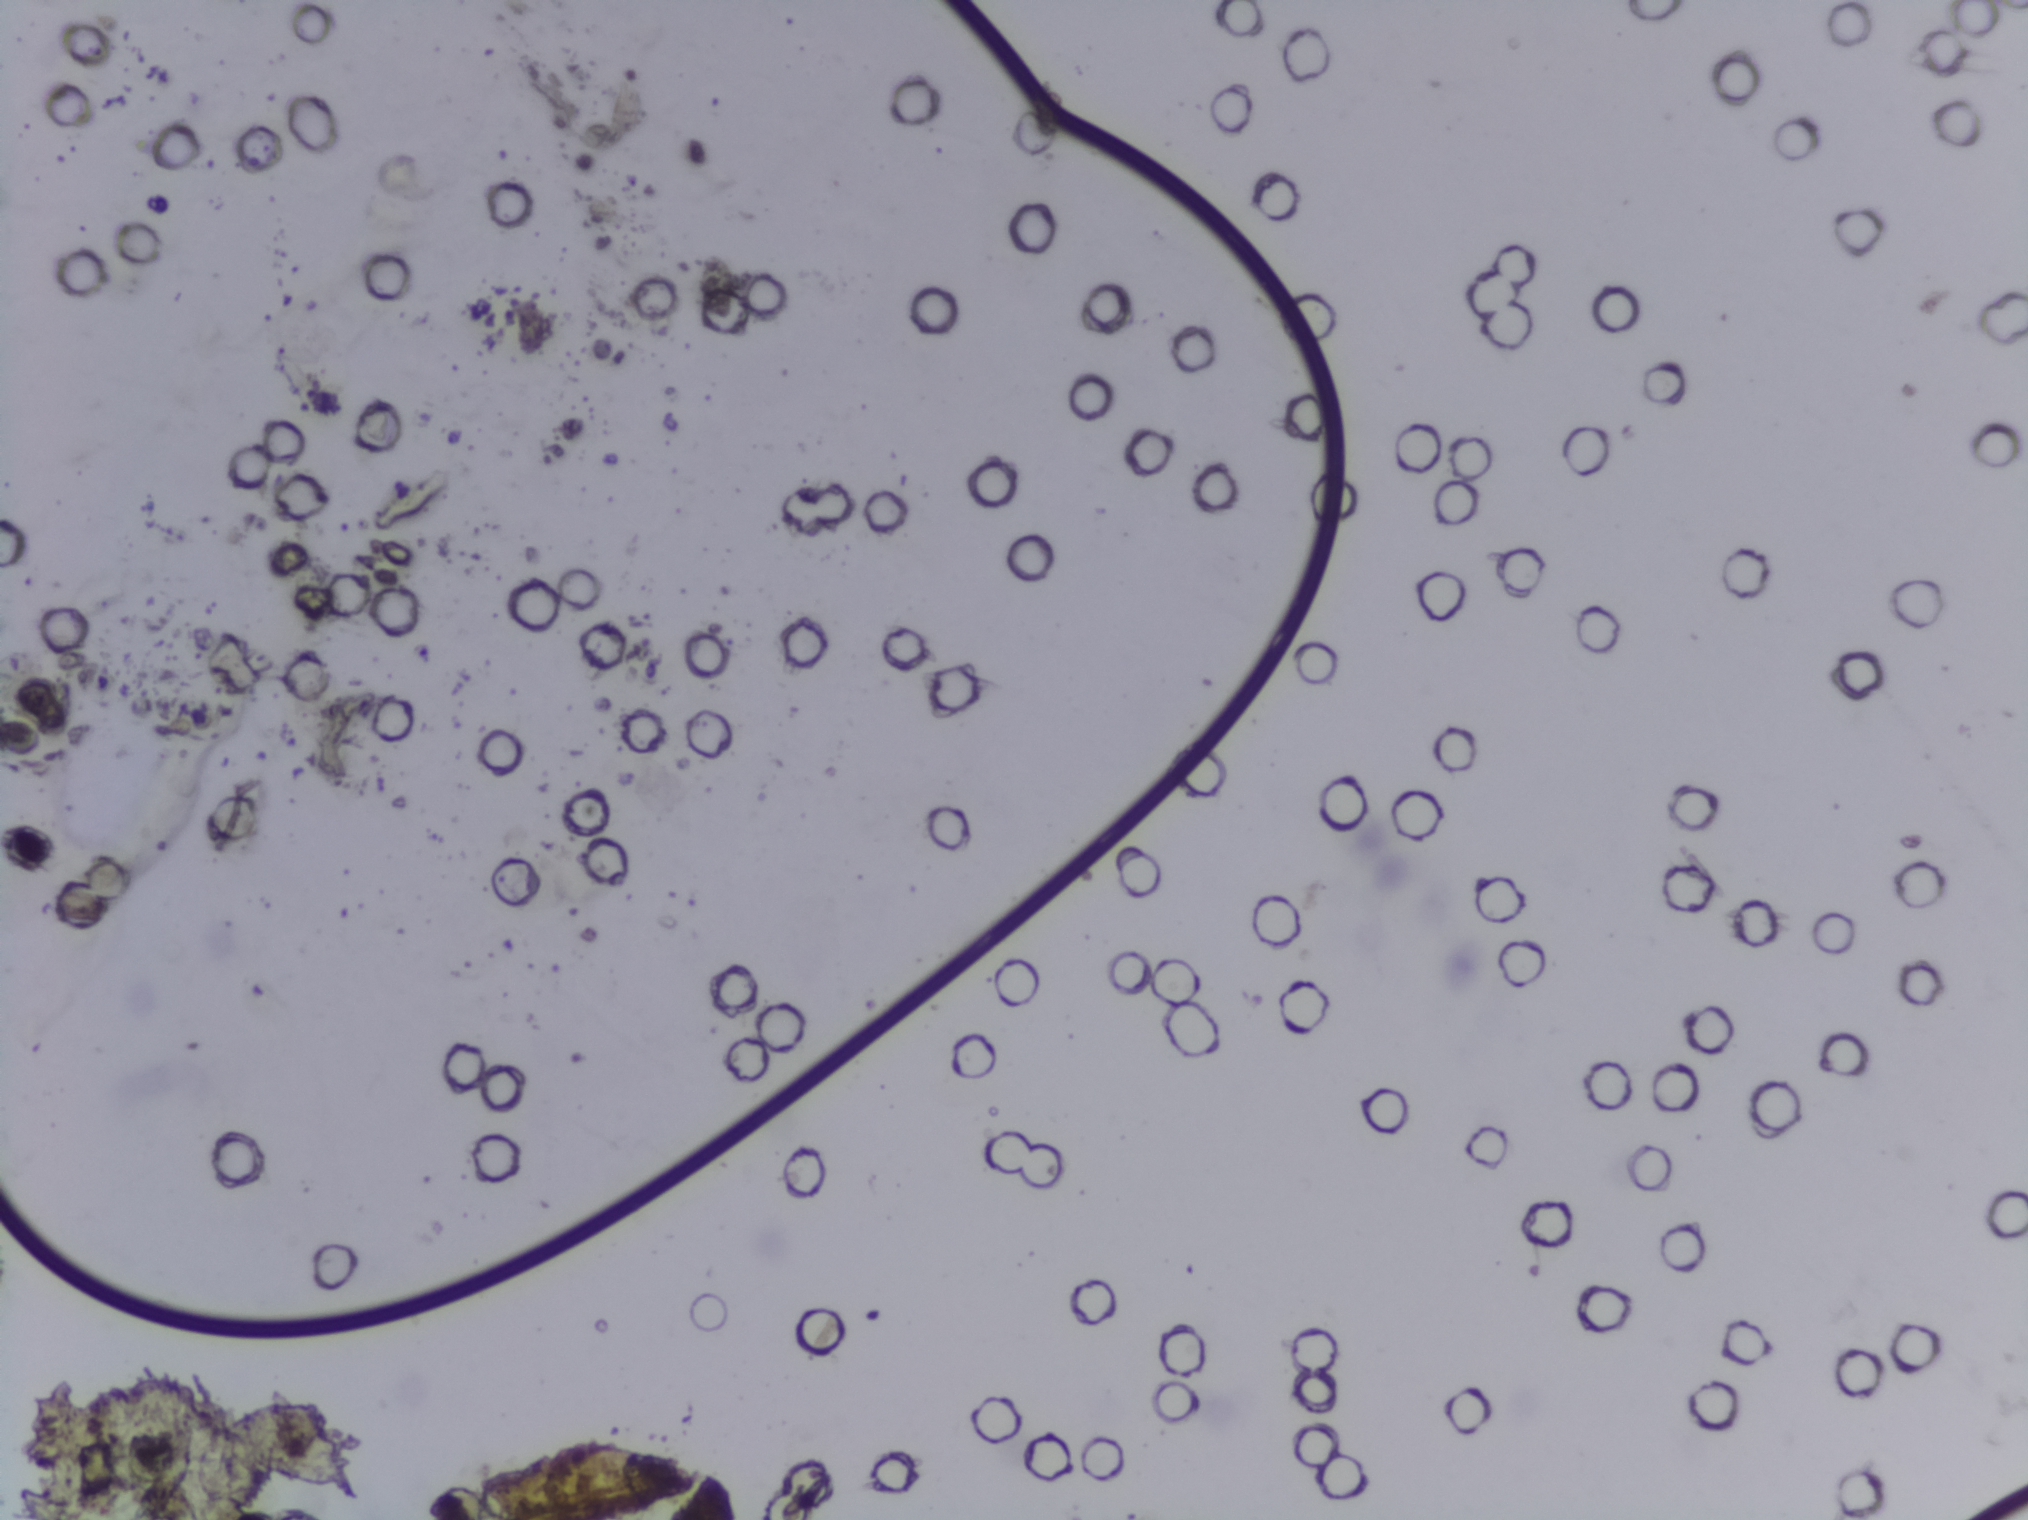
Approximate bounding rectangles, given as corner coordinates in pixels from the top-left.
Schistosoma eggs: none outlined.
Photomicrograph of a urine filtration membrane, 4× objective.